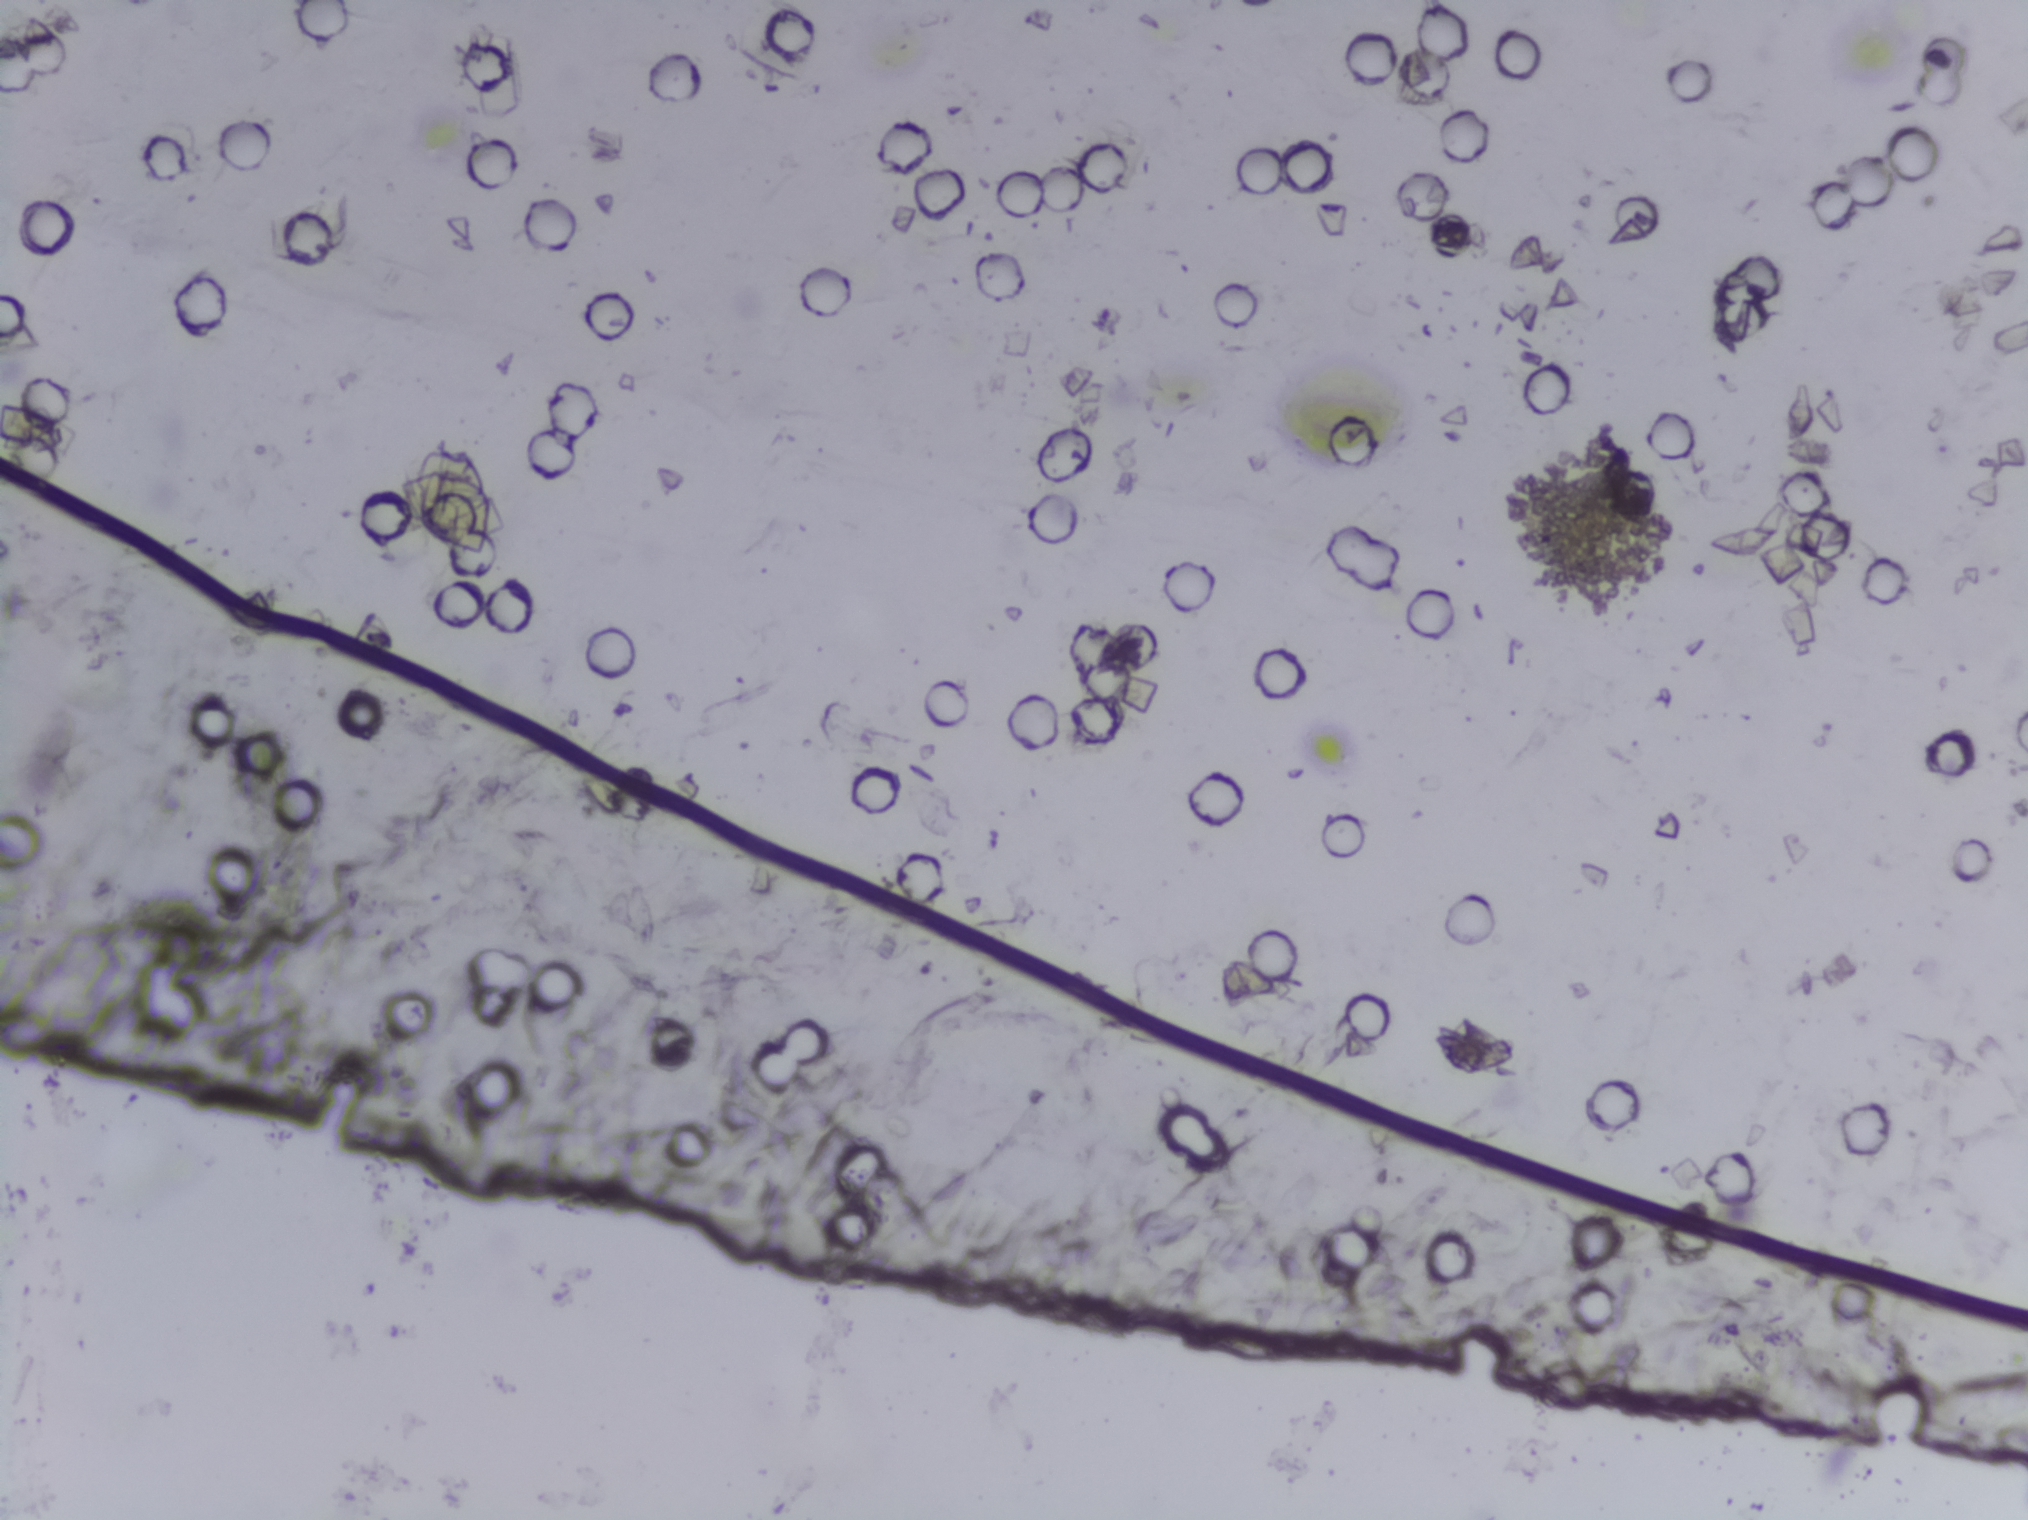
Photograph from an automated digital microscope: urine filter membrane, 4× objective. The field of view is about 1.5 mm × 1.1 mm.
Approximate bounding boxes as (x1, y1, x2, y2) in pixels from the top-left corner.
No area of this image was outlined as a Schistosoma egg.